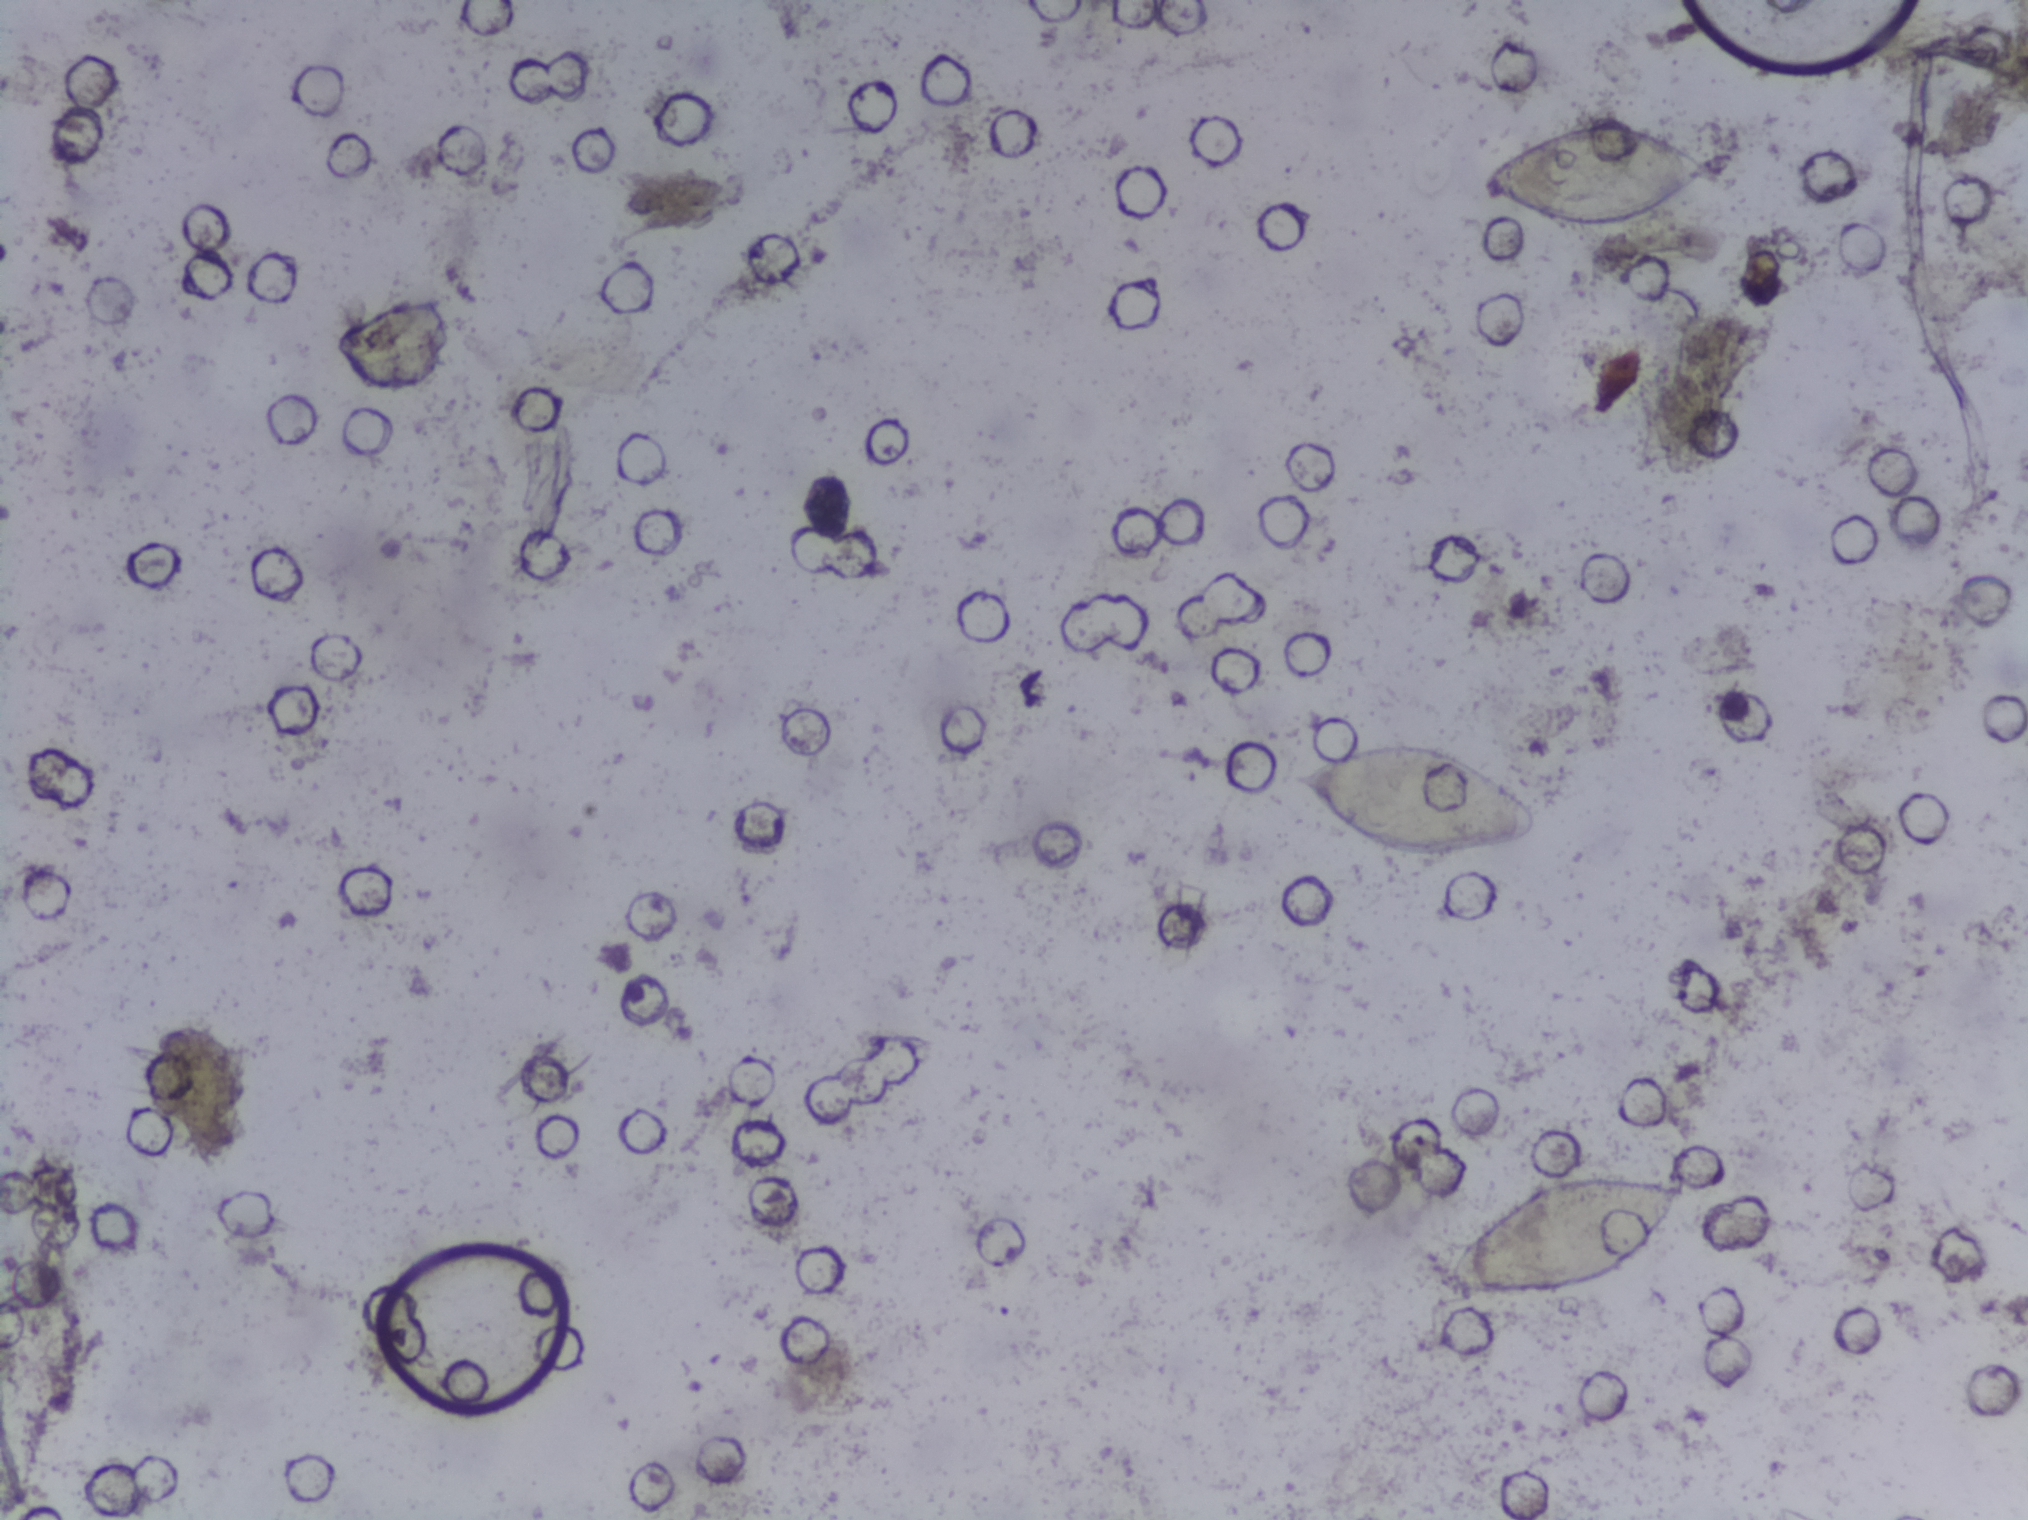
One field of view of a urine filter membrane, 4× objective, 2028 × 1520 pixels.
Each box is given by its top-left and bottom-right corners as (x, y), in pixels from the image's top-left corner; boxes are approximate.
The expert annotation outlines Schistosoma eggs at top-left (1292, 734), bottom-right (1539, 859); top-left (1442, 1168), bottom-right (1693, 1298); top-left (1482, 118), bottom-right (1715, 235). Eggs that touch can end up inside the same outlined area.